Urine filter membrane photographed through a 4× microscope objective.
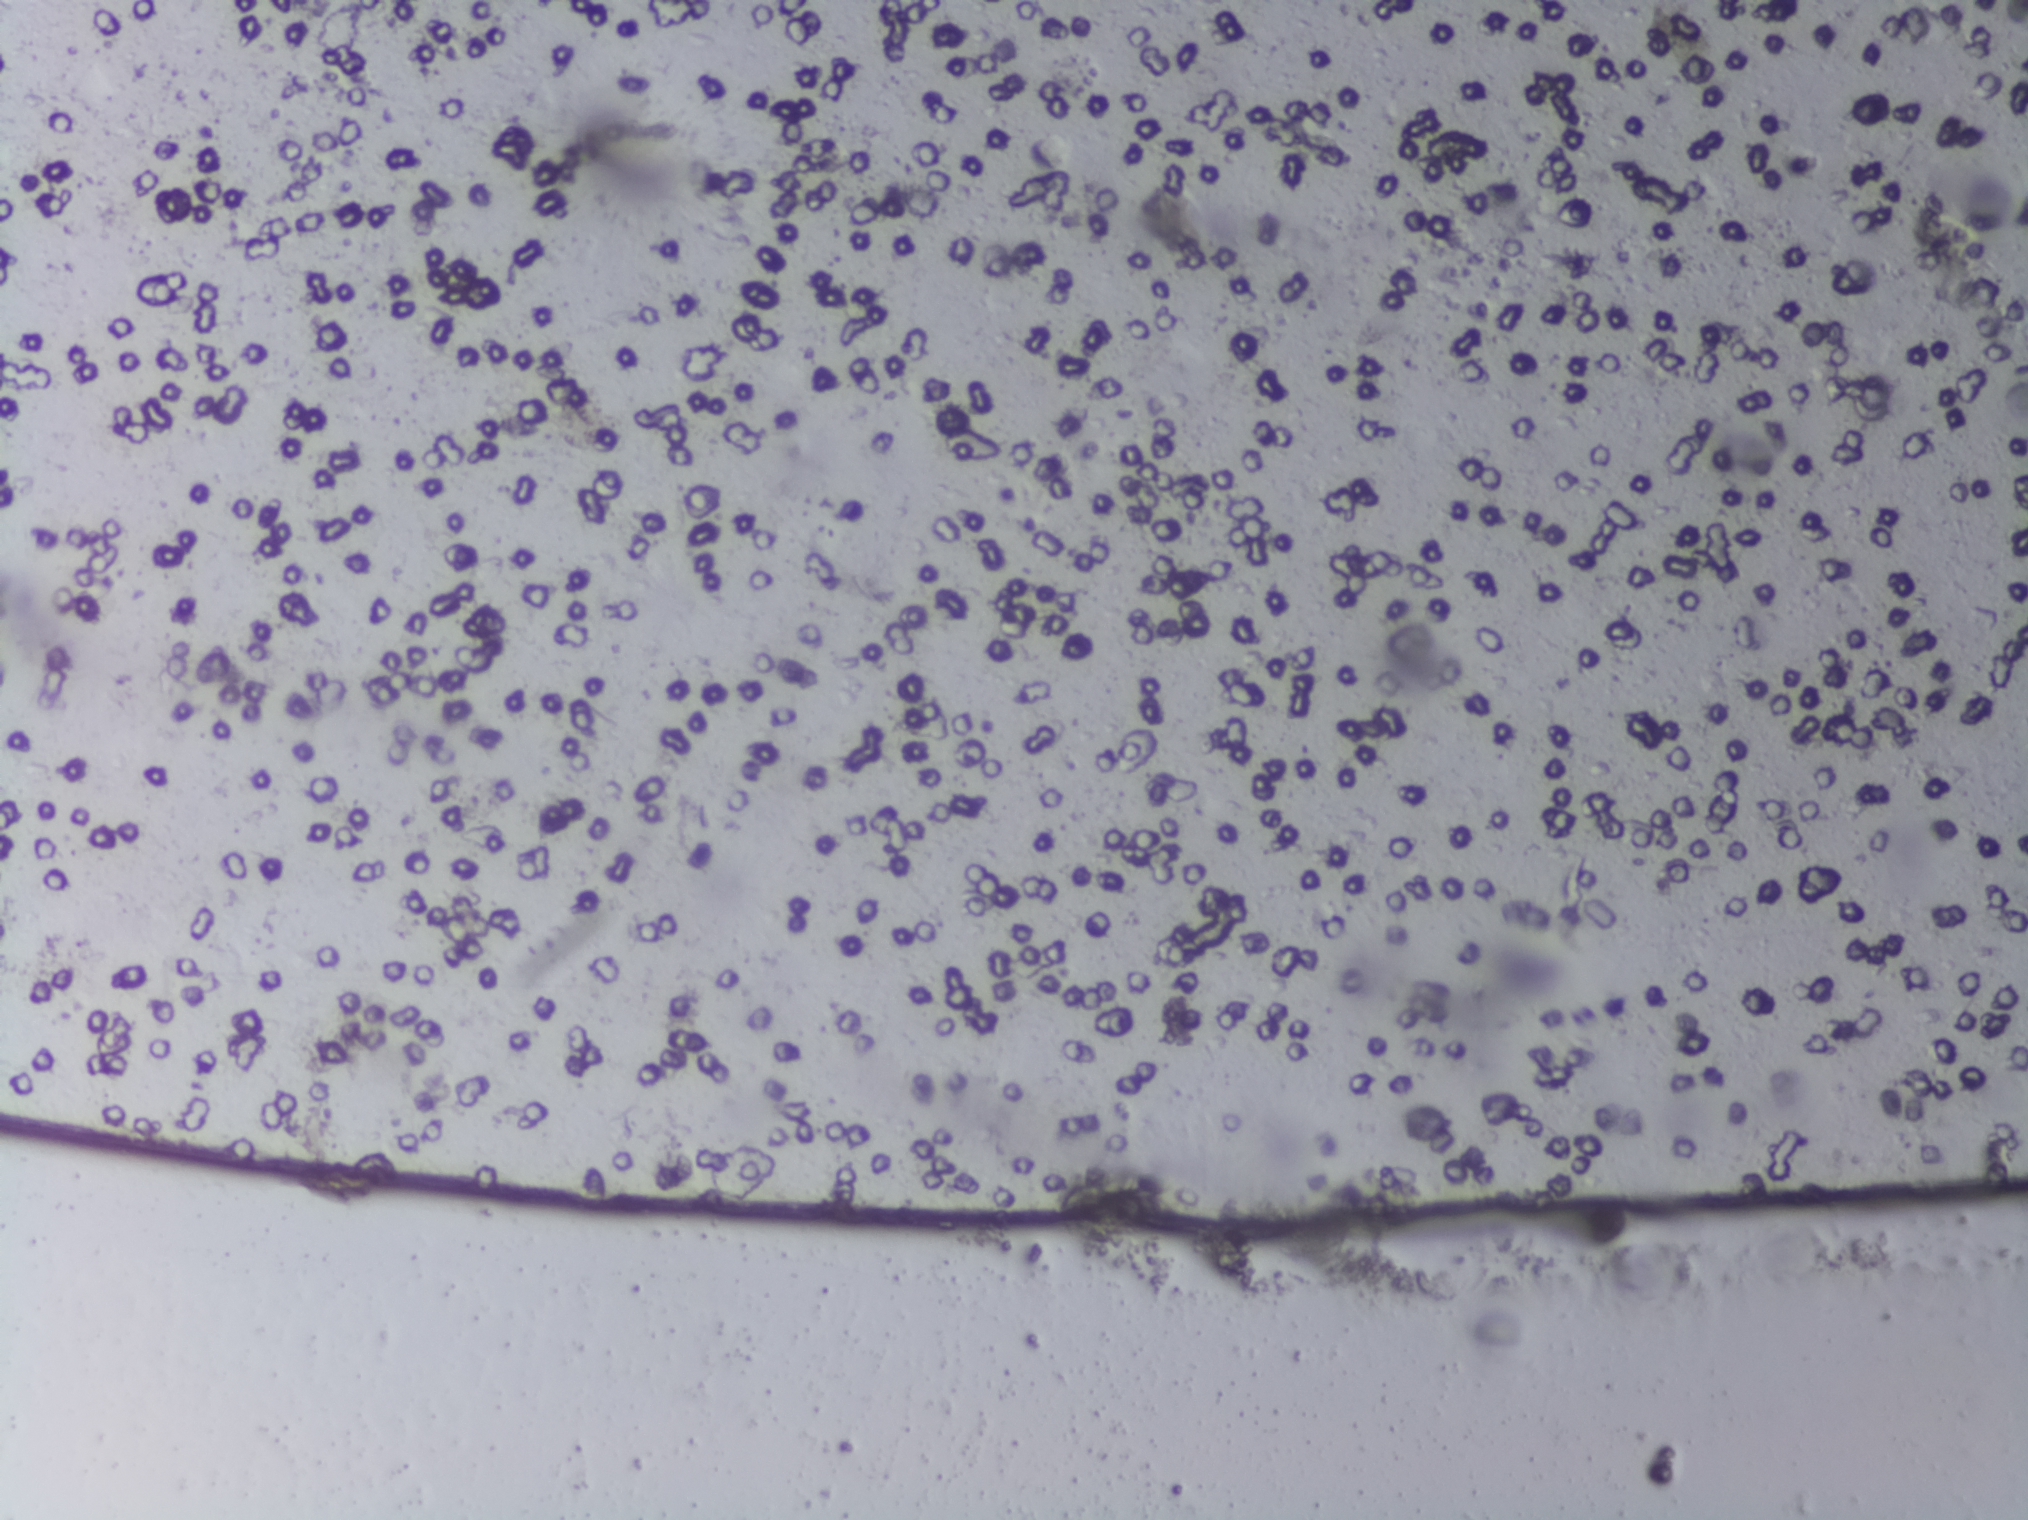
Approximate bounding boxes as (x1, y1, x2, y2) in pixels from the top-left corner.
Schistosoma eggs: none outlined.